Microscope photograph (4× objective) of a membrane that a urine sample was filtered through.
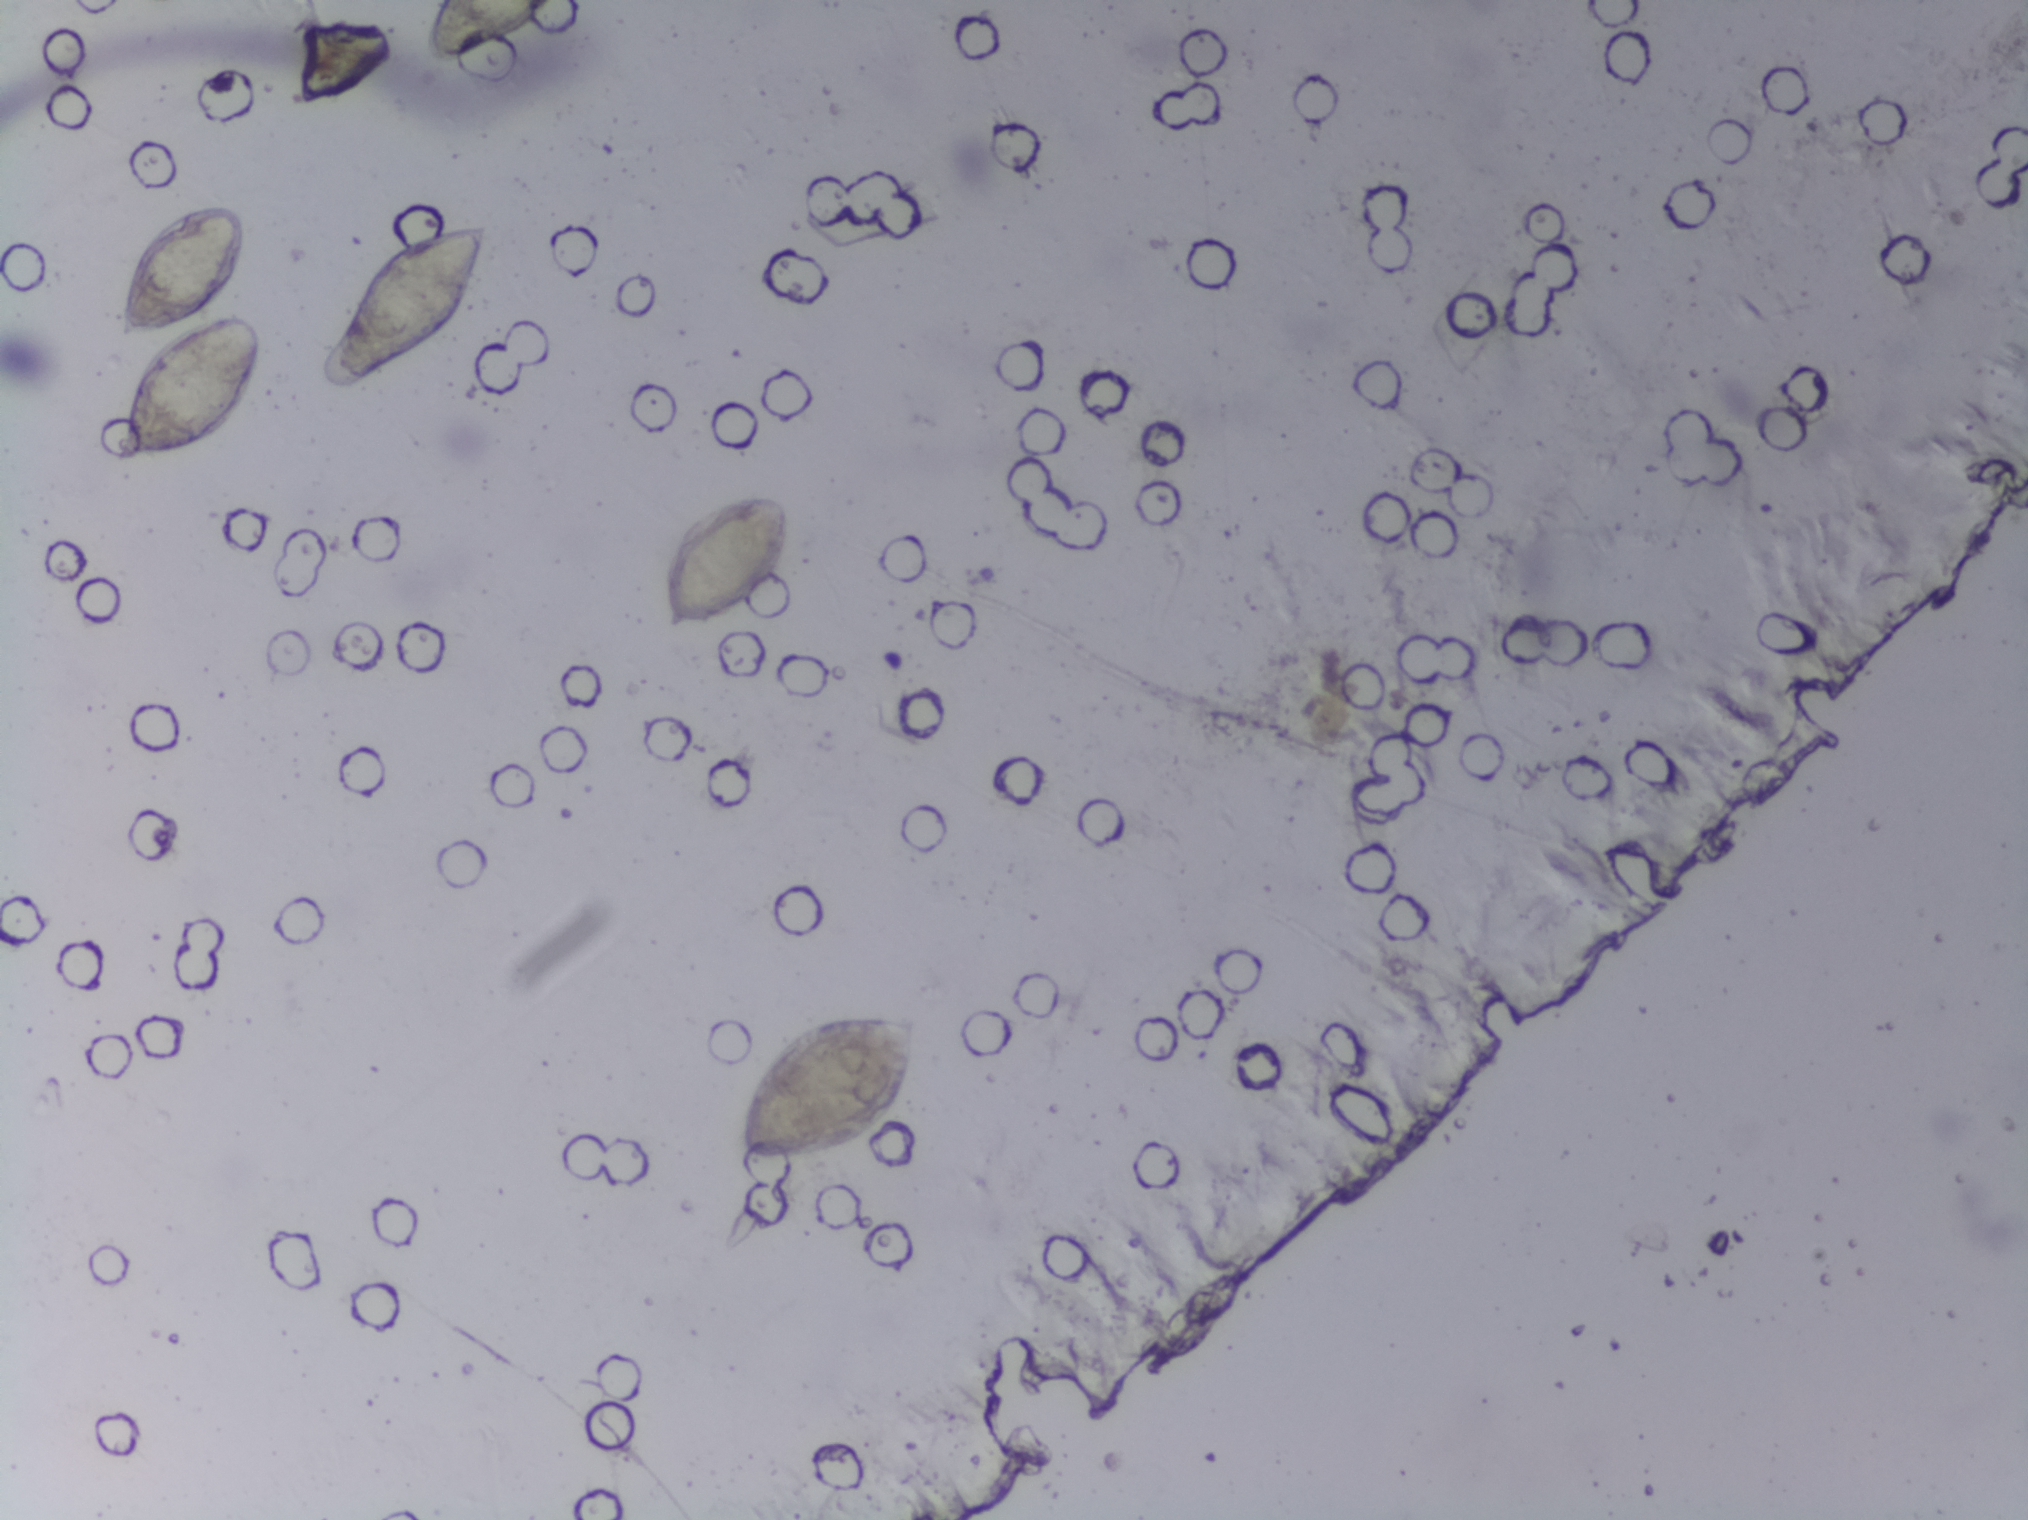
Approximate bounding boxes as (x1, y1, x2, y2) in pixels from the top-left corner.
Findings: six areas outlined as Schistosoma eggs. Locations: (112, 312, 264, 467); (117, 194, 245, 341); (321, 215, 492, 389); (420, 0, 560, 66) (reaching the top edge of the frame); (666, 488, 790, 629); (738, 1009, 927, 1165). The marked pixels themselves, not the boxes around them, cover about 2.7% of the image. An outlined area can hold more than one egg.